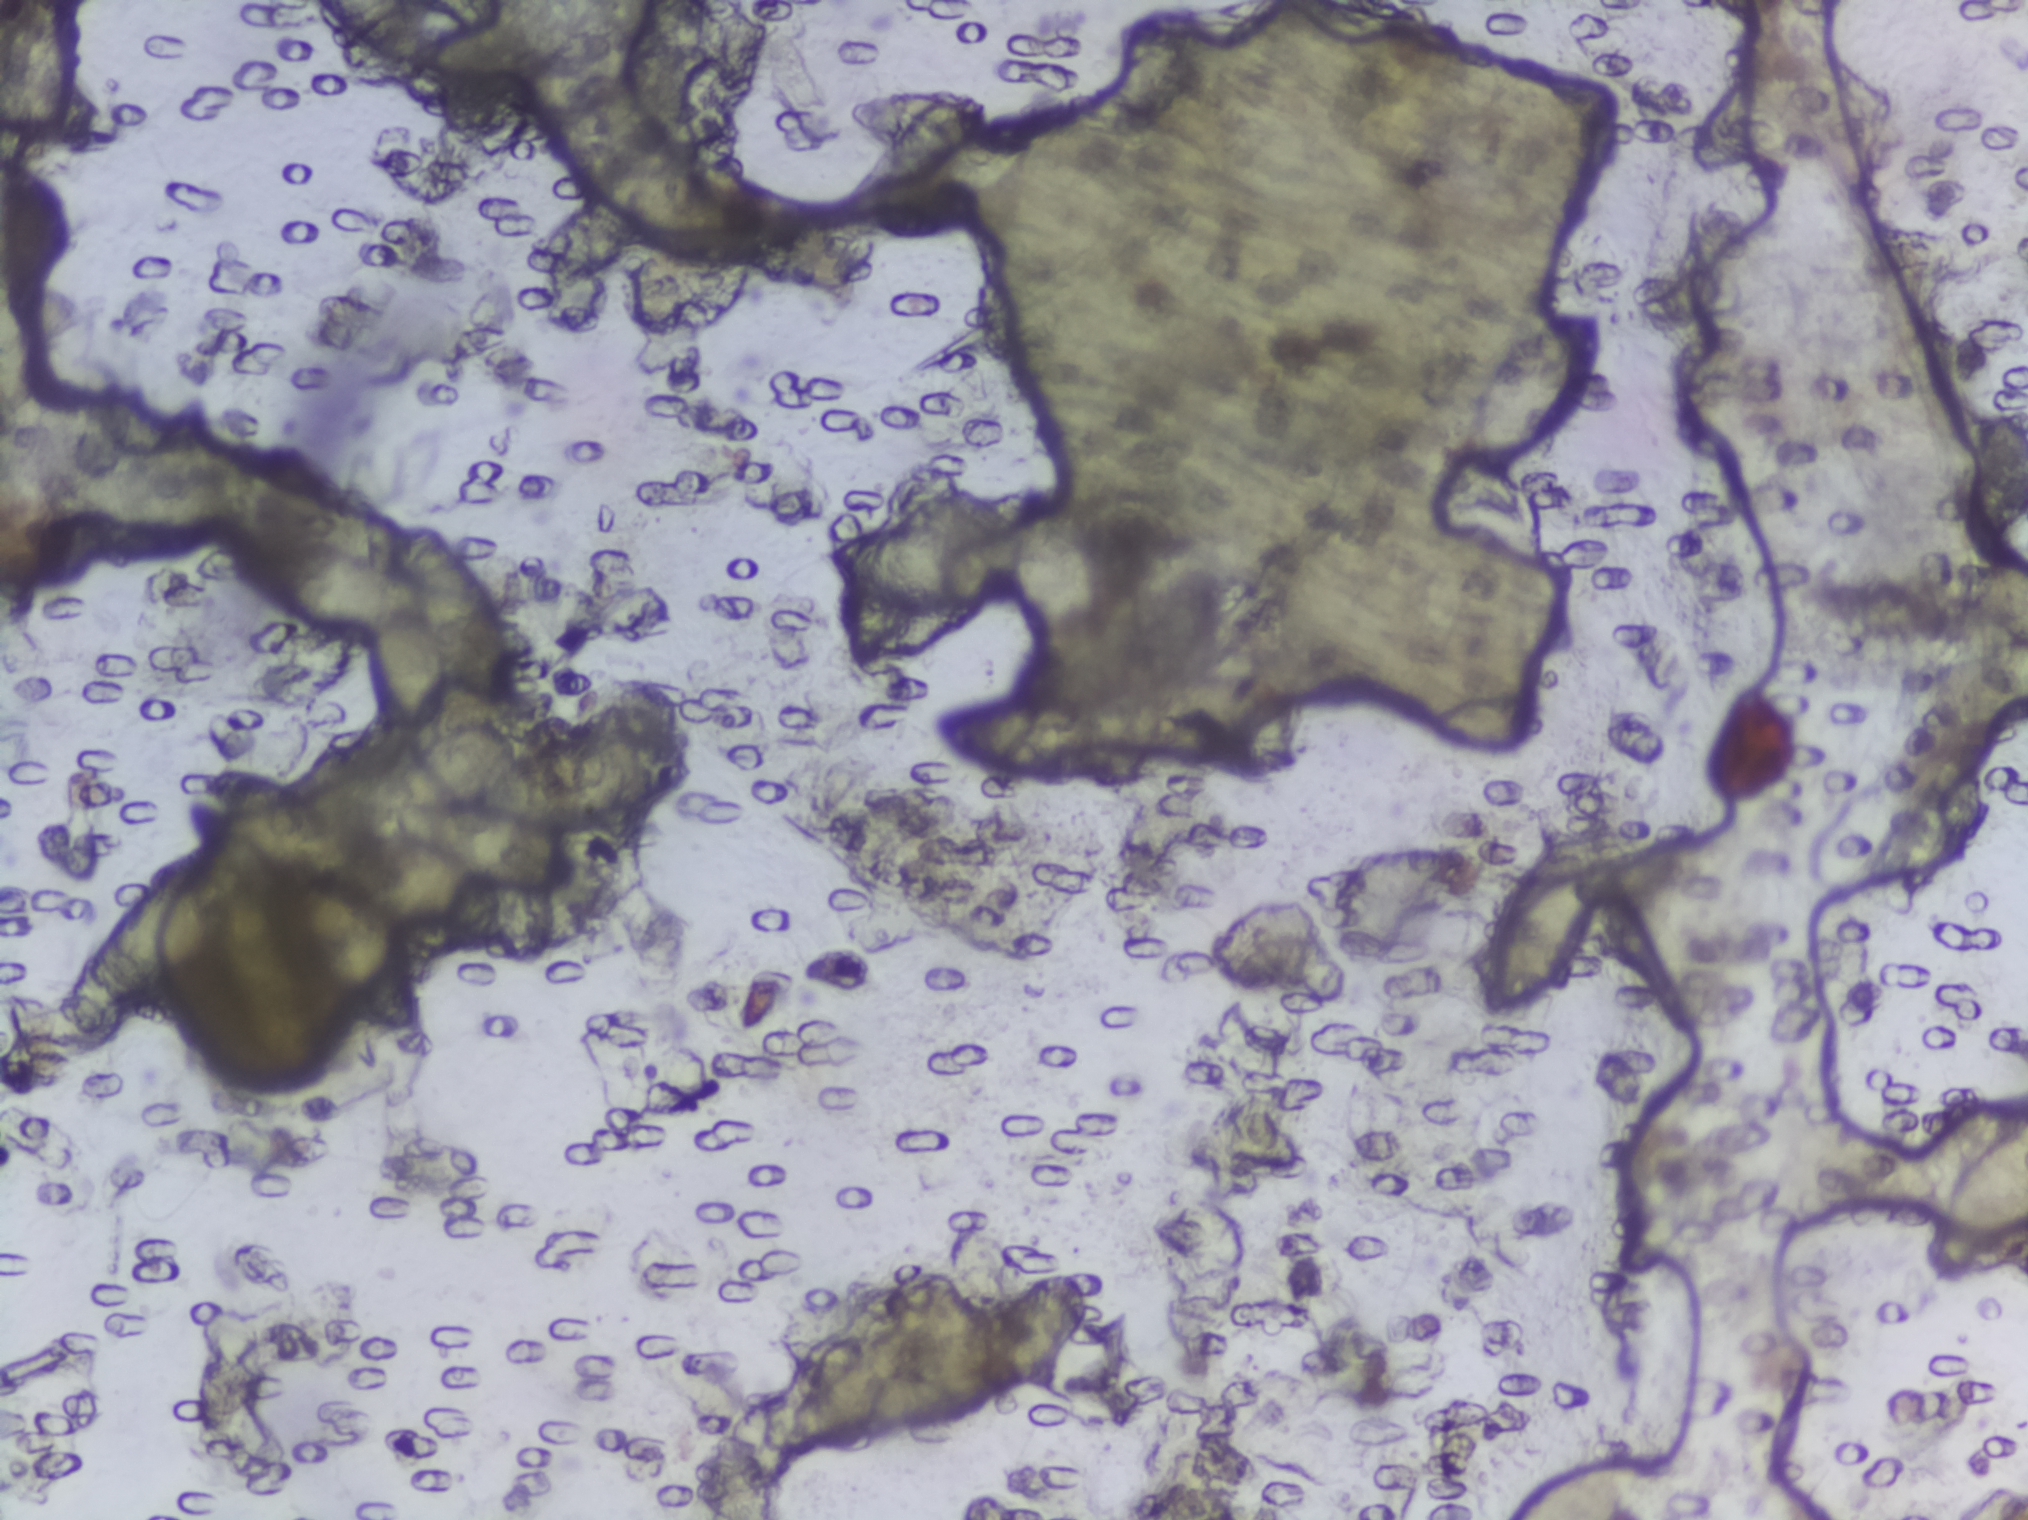
One field of view of a urine filter membrane, 4× objective, 2028 × 1520 pixels.
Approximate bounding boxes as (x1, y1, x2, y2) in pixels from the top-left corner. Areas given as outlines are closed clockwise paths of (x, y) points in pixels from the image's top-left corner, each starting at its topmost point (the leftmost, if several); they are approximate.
The expert annotation outlines Schistosoma eggs in 12 areas, left to right: outline (472, 718), (504, 718), (524, 747), (525, 762), (537, 742), (563, 731), (615, 726), (655, 732), (690, 754), (695, 775), (686, 800), (648, 823), (565, 838), (577, 876), (556, 892), (555, 945), (542, 965), (512, 964), (484, 936), (440, 936), (401, 922), (413, 943), (419, 1019), (405, 1027), (374, 1024), (334, 994), (303, 953), (279, 894), (281, 879), (297, 873), (259, 854), (211, 814), (198, 797), (198, 782), (206, 769), (228, 764), (270, 772), (320, 796), (354, 836), (365, 830), (397, 834), (395, 814), (383, 800), (387, 782), (408, 750), (440, 724) (a cluster of eggs); box (360, 519, 511, 732); box (821, 504, 1002, 670); box (847, 93, 978, 148); box (935, 696, 1135, 788); box (1011, 475, 1099, 668); box (1471, 307, 1603, 480); box (1479, 835, 1609, 1013); box (1511, 1462, 1636, 1519) (reaching the bottom edge of the frame); box (1690, 74, 1752, 169); box (1932, 1107, 2027, 1243) (reaching the right edge of the frame); box (1967, 560, 2027, 646) (reaching the right edge of the frame). Marked pixels, not the boxes and the outline around them: about 6.4% of the image. Eggs that touch can end up inside the same outlined area.